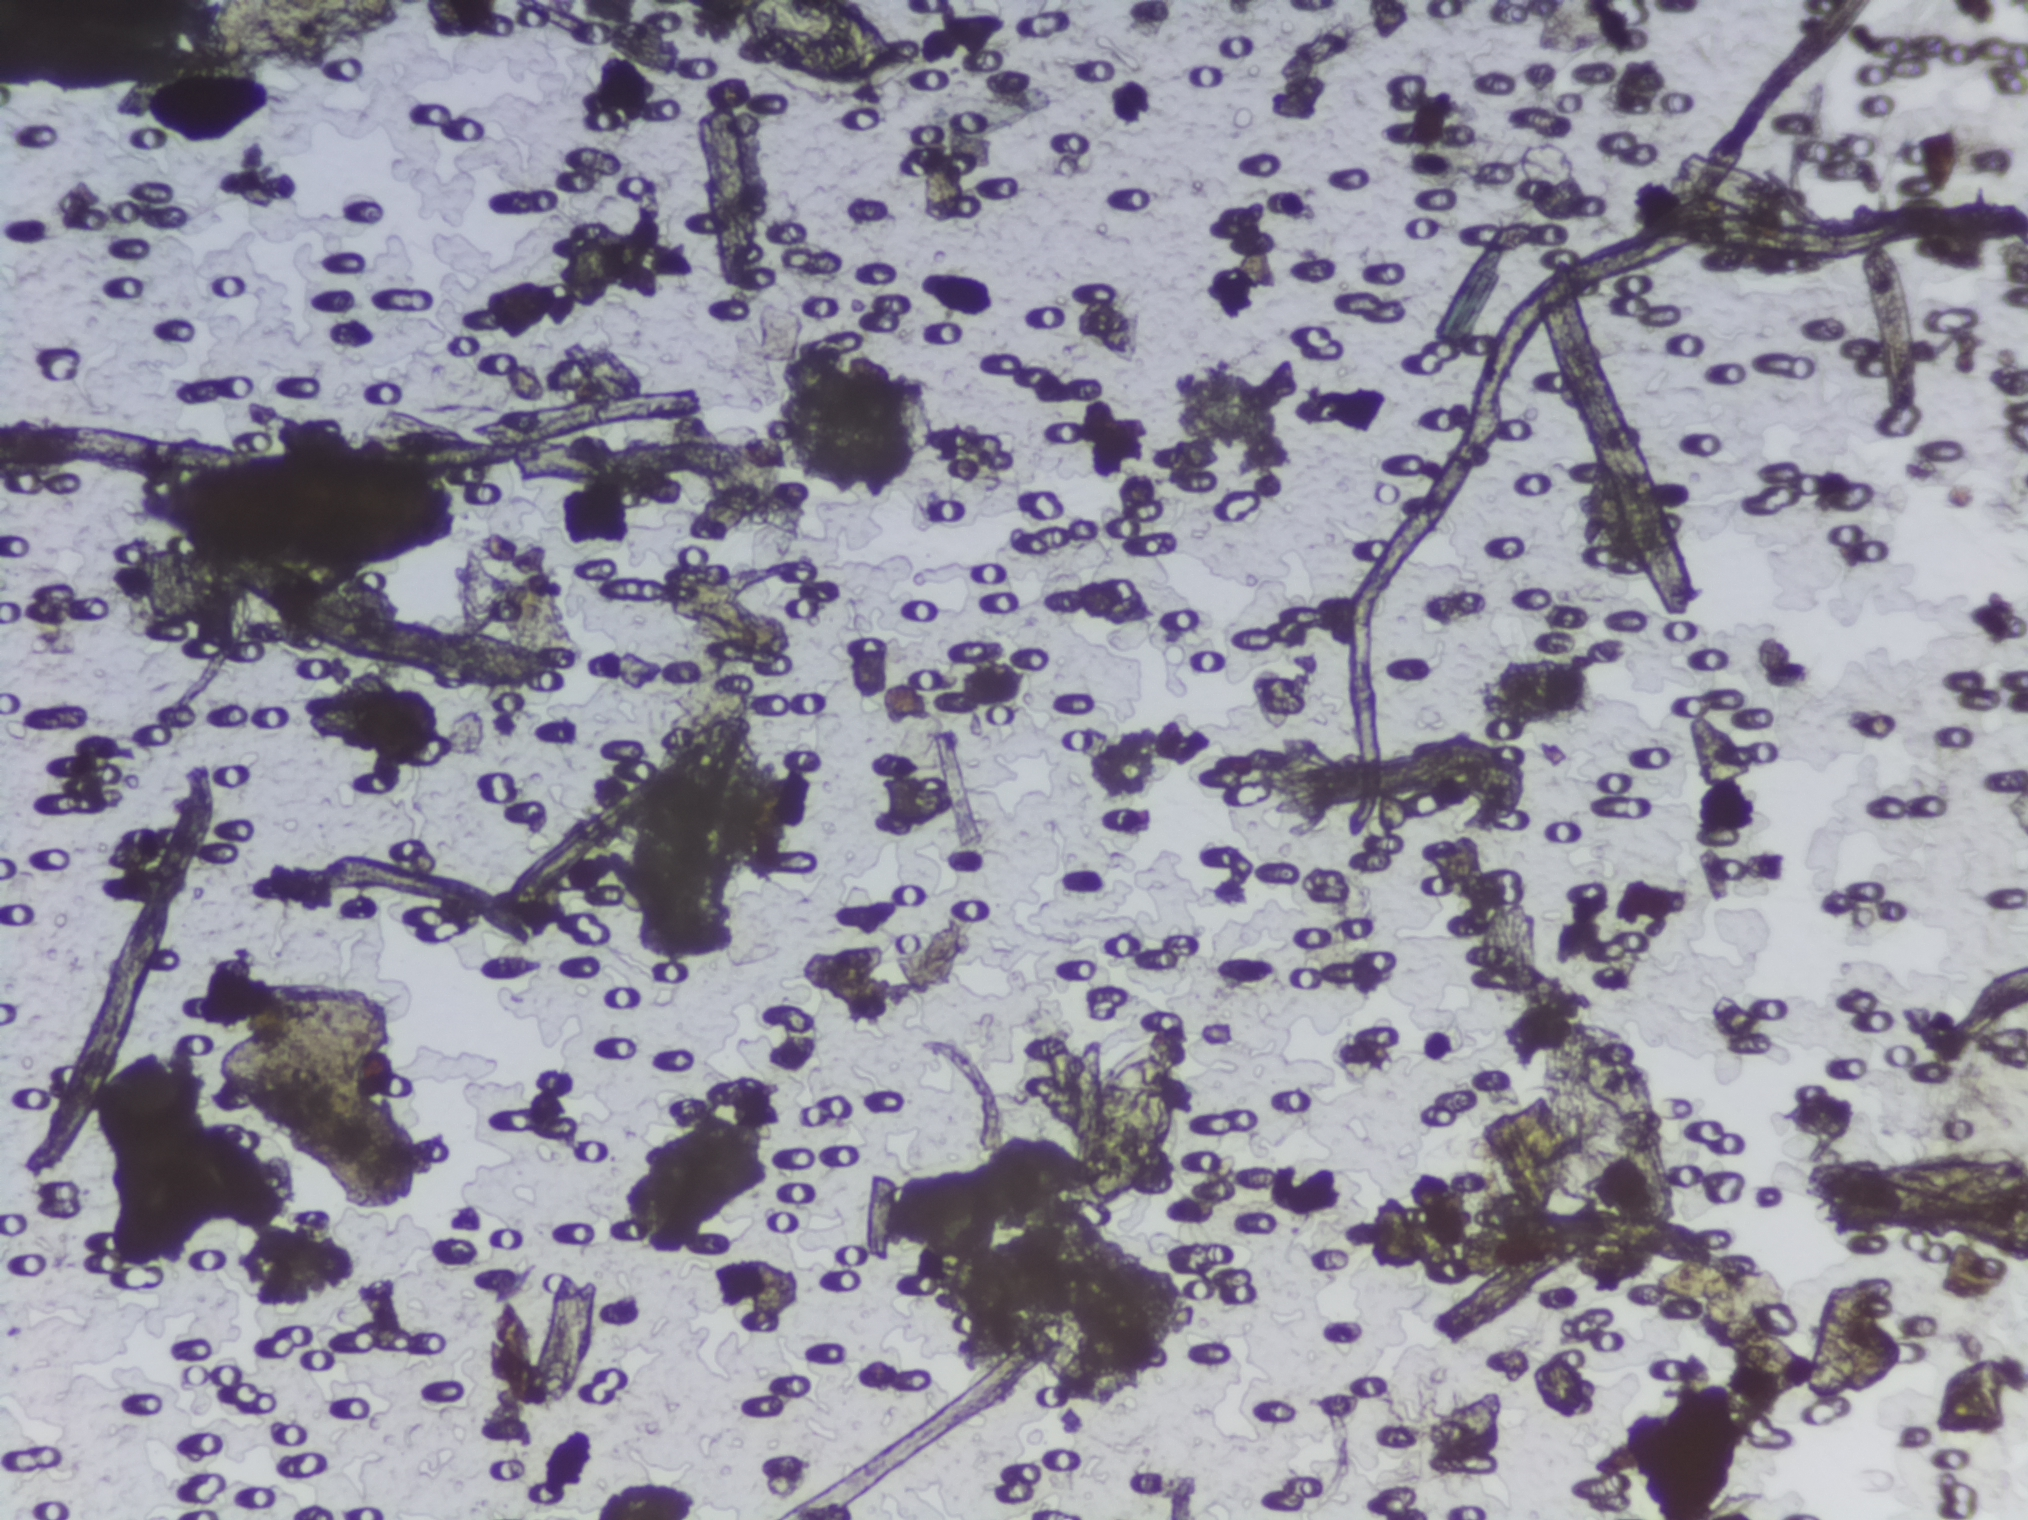
Urine filter membrane photographed through a 4× microscope objective.
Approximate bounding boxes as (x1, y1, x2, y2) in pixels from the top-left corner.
Three areas of this image are outlined as Schistosoma eggs, from left to right: (125, 460, 461, 585); (739, 0, 912, 97) (reaching the top edge of the frame); (1060, 1020, 1202, 1231). A single outlined area may contain several eggs.